Photomicrograph of a urine filtration membrane, 4× objective.
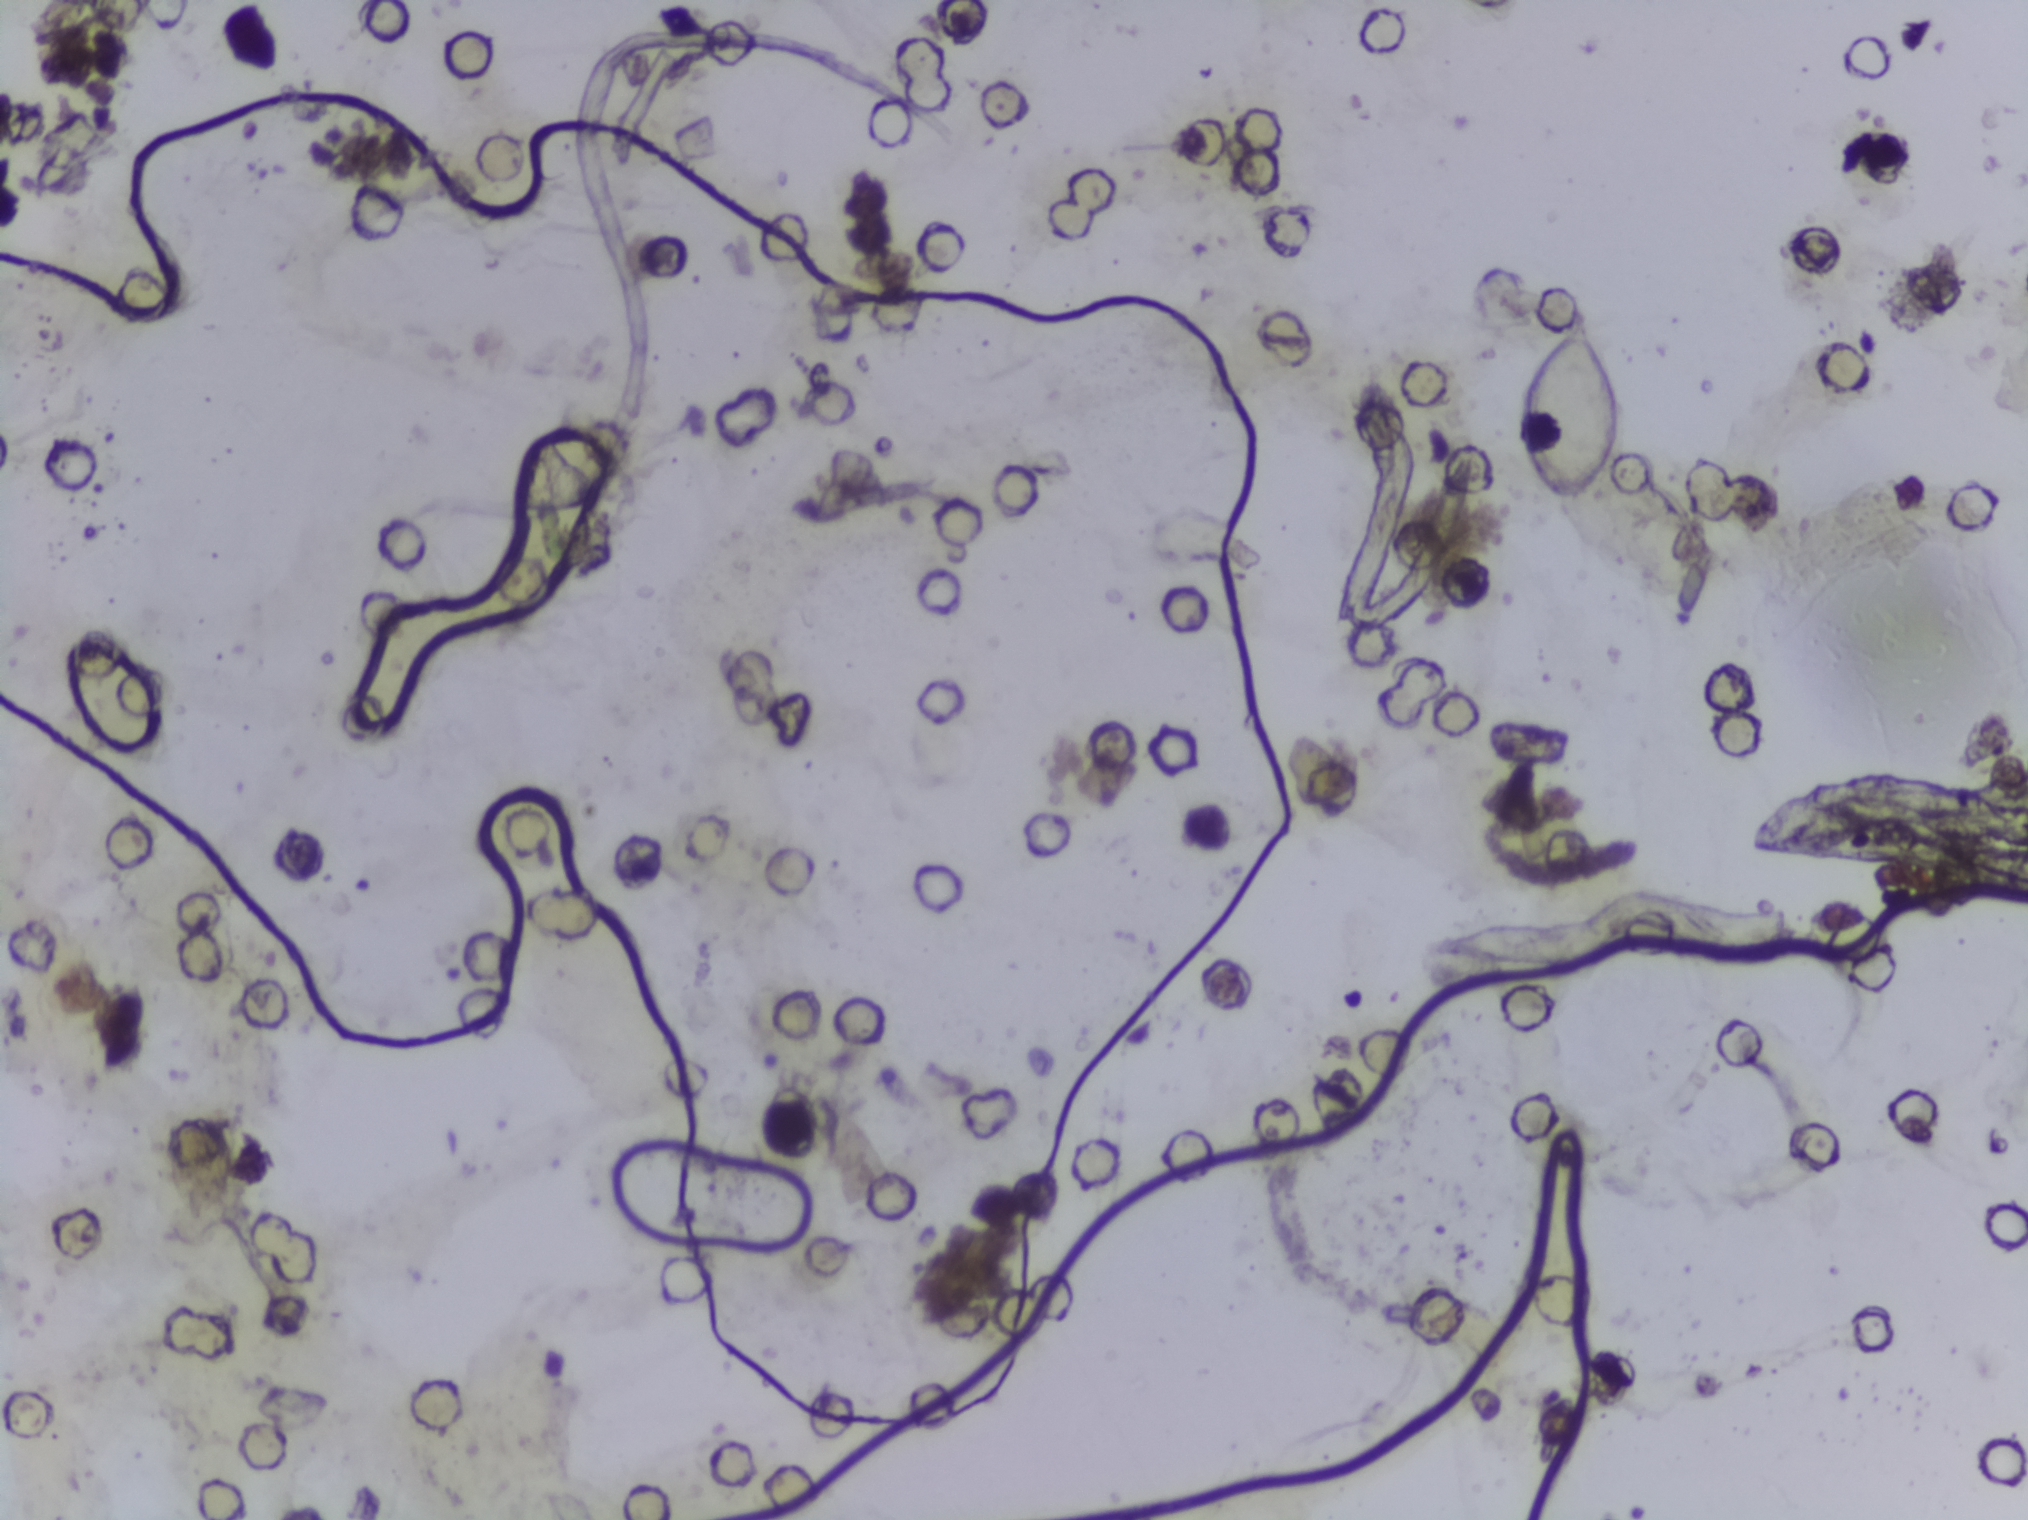
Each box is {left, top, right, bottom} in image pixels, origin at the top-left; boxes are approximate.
The expert annotation outlines Schistosoma eggs at {1523, 298, 1626, 507}. About 0.5% of the image's pixels are marked (the marked pixels themselves, not the box around them). An outlined area can hold more than one egg.